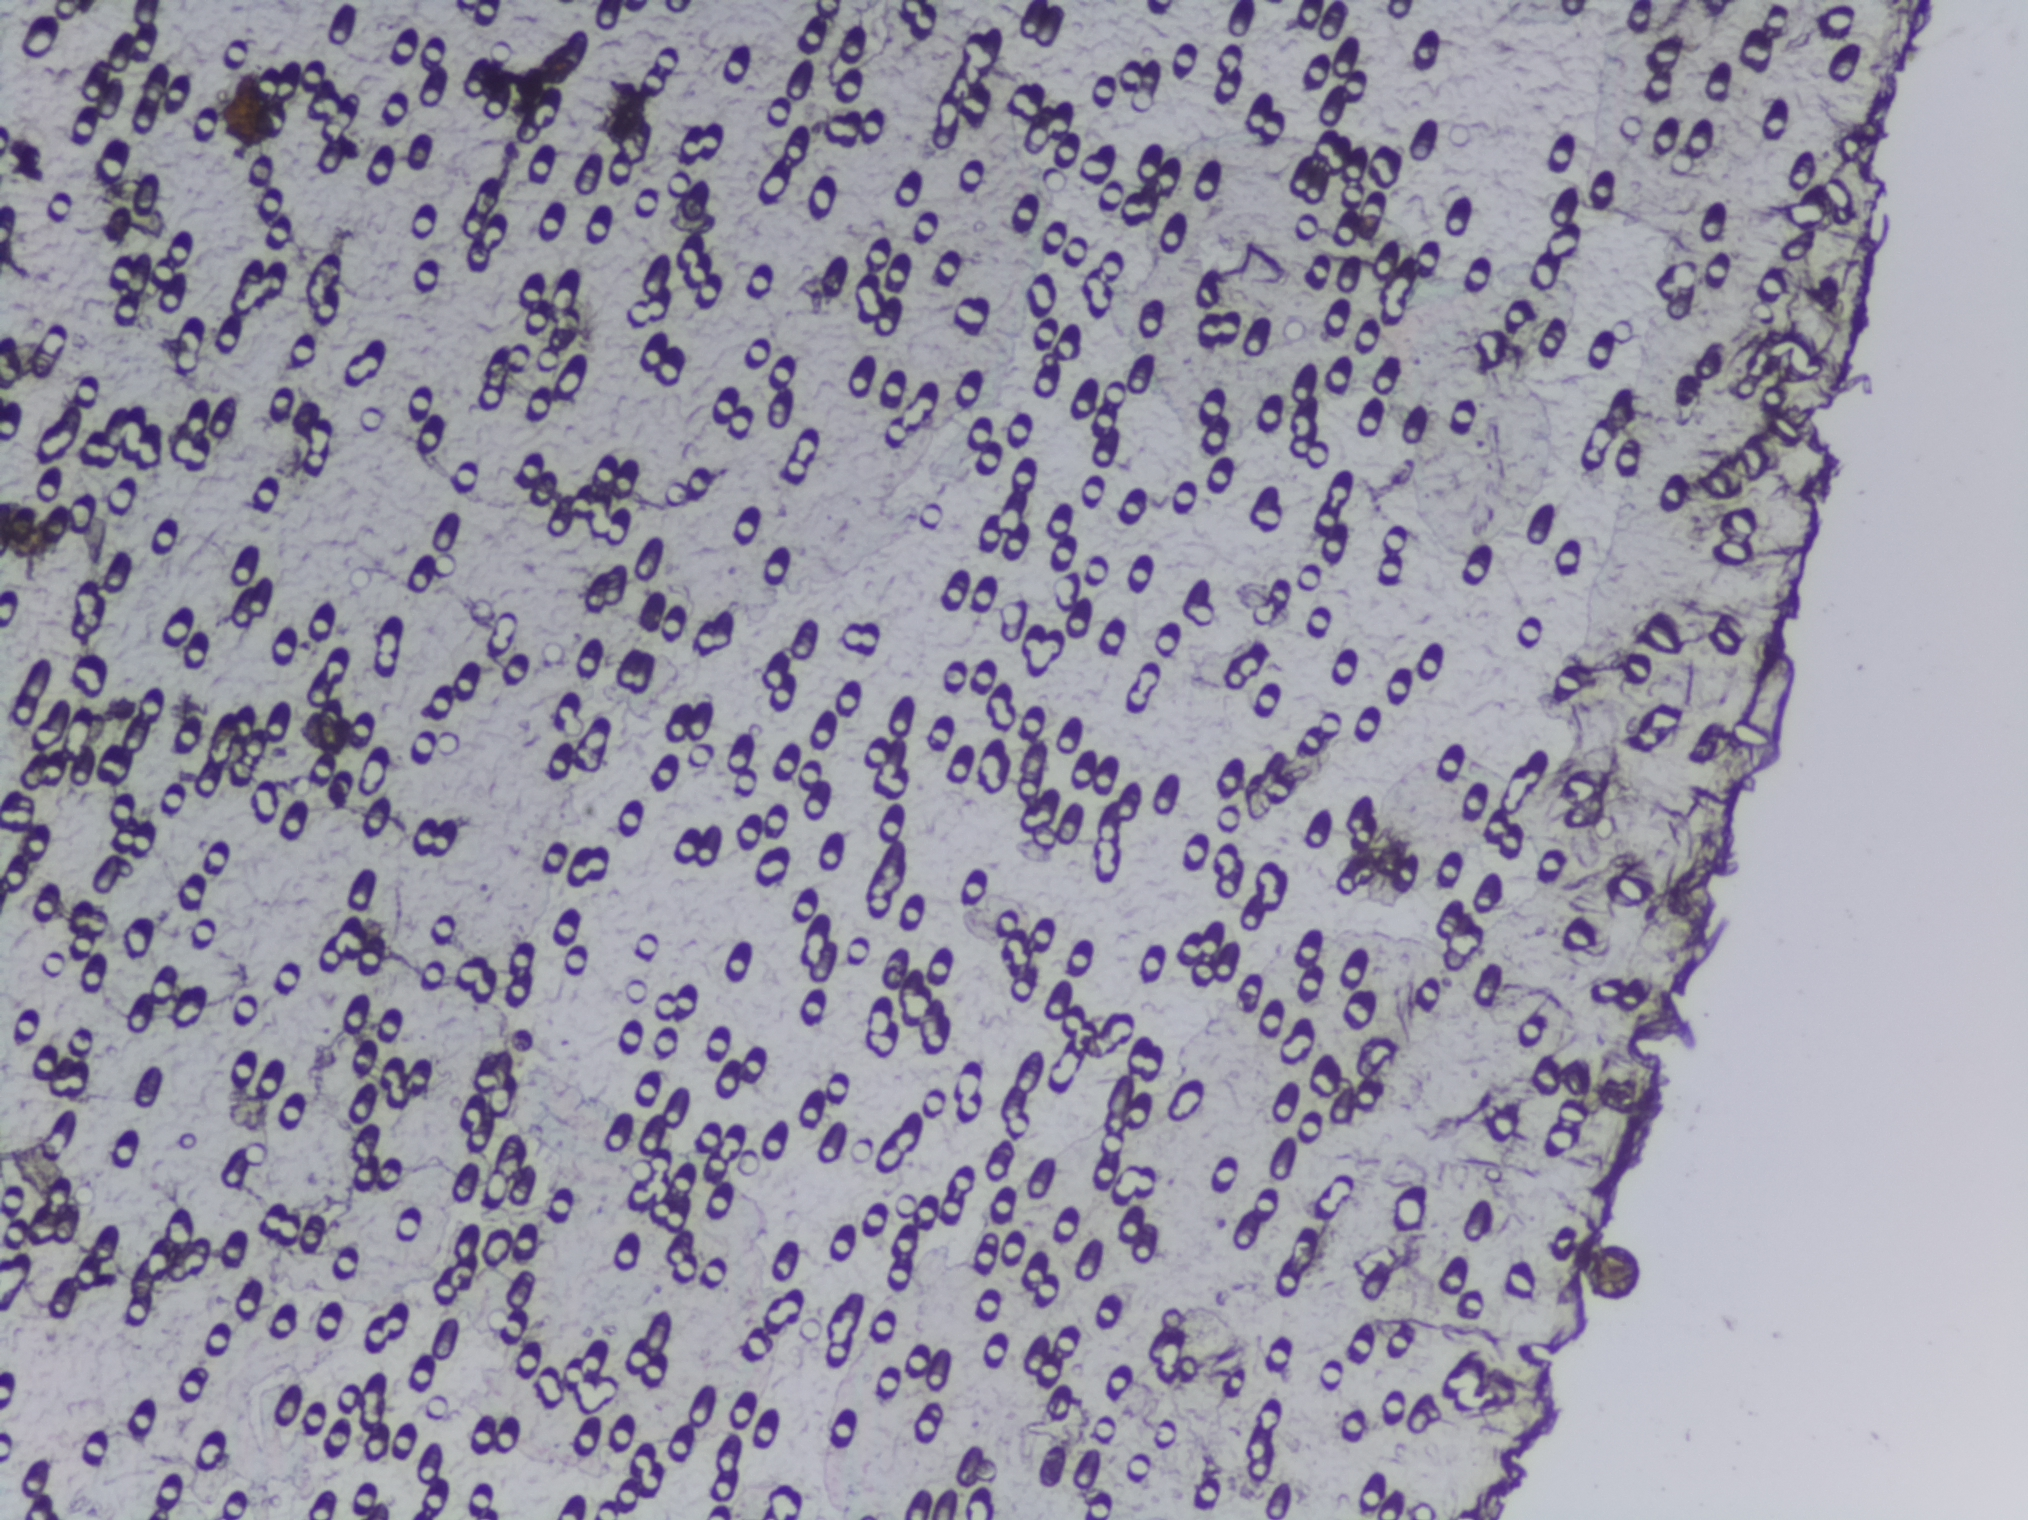
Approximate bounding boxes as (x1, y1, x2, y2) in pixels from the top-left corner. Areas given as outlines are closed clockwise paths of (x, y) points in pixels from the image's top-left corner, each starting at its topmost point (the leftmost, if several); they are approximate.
The expert annotation marks no Schistosoma egg in this field of view.
Photograph from an automated digital microscope: urine filter membrane, 4× objective.